Urine filtration membrane under a 4× objective, photographed by an automated digital microscope.
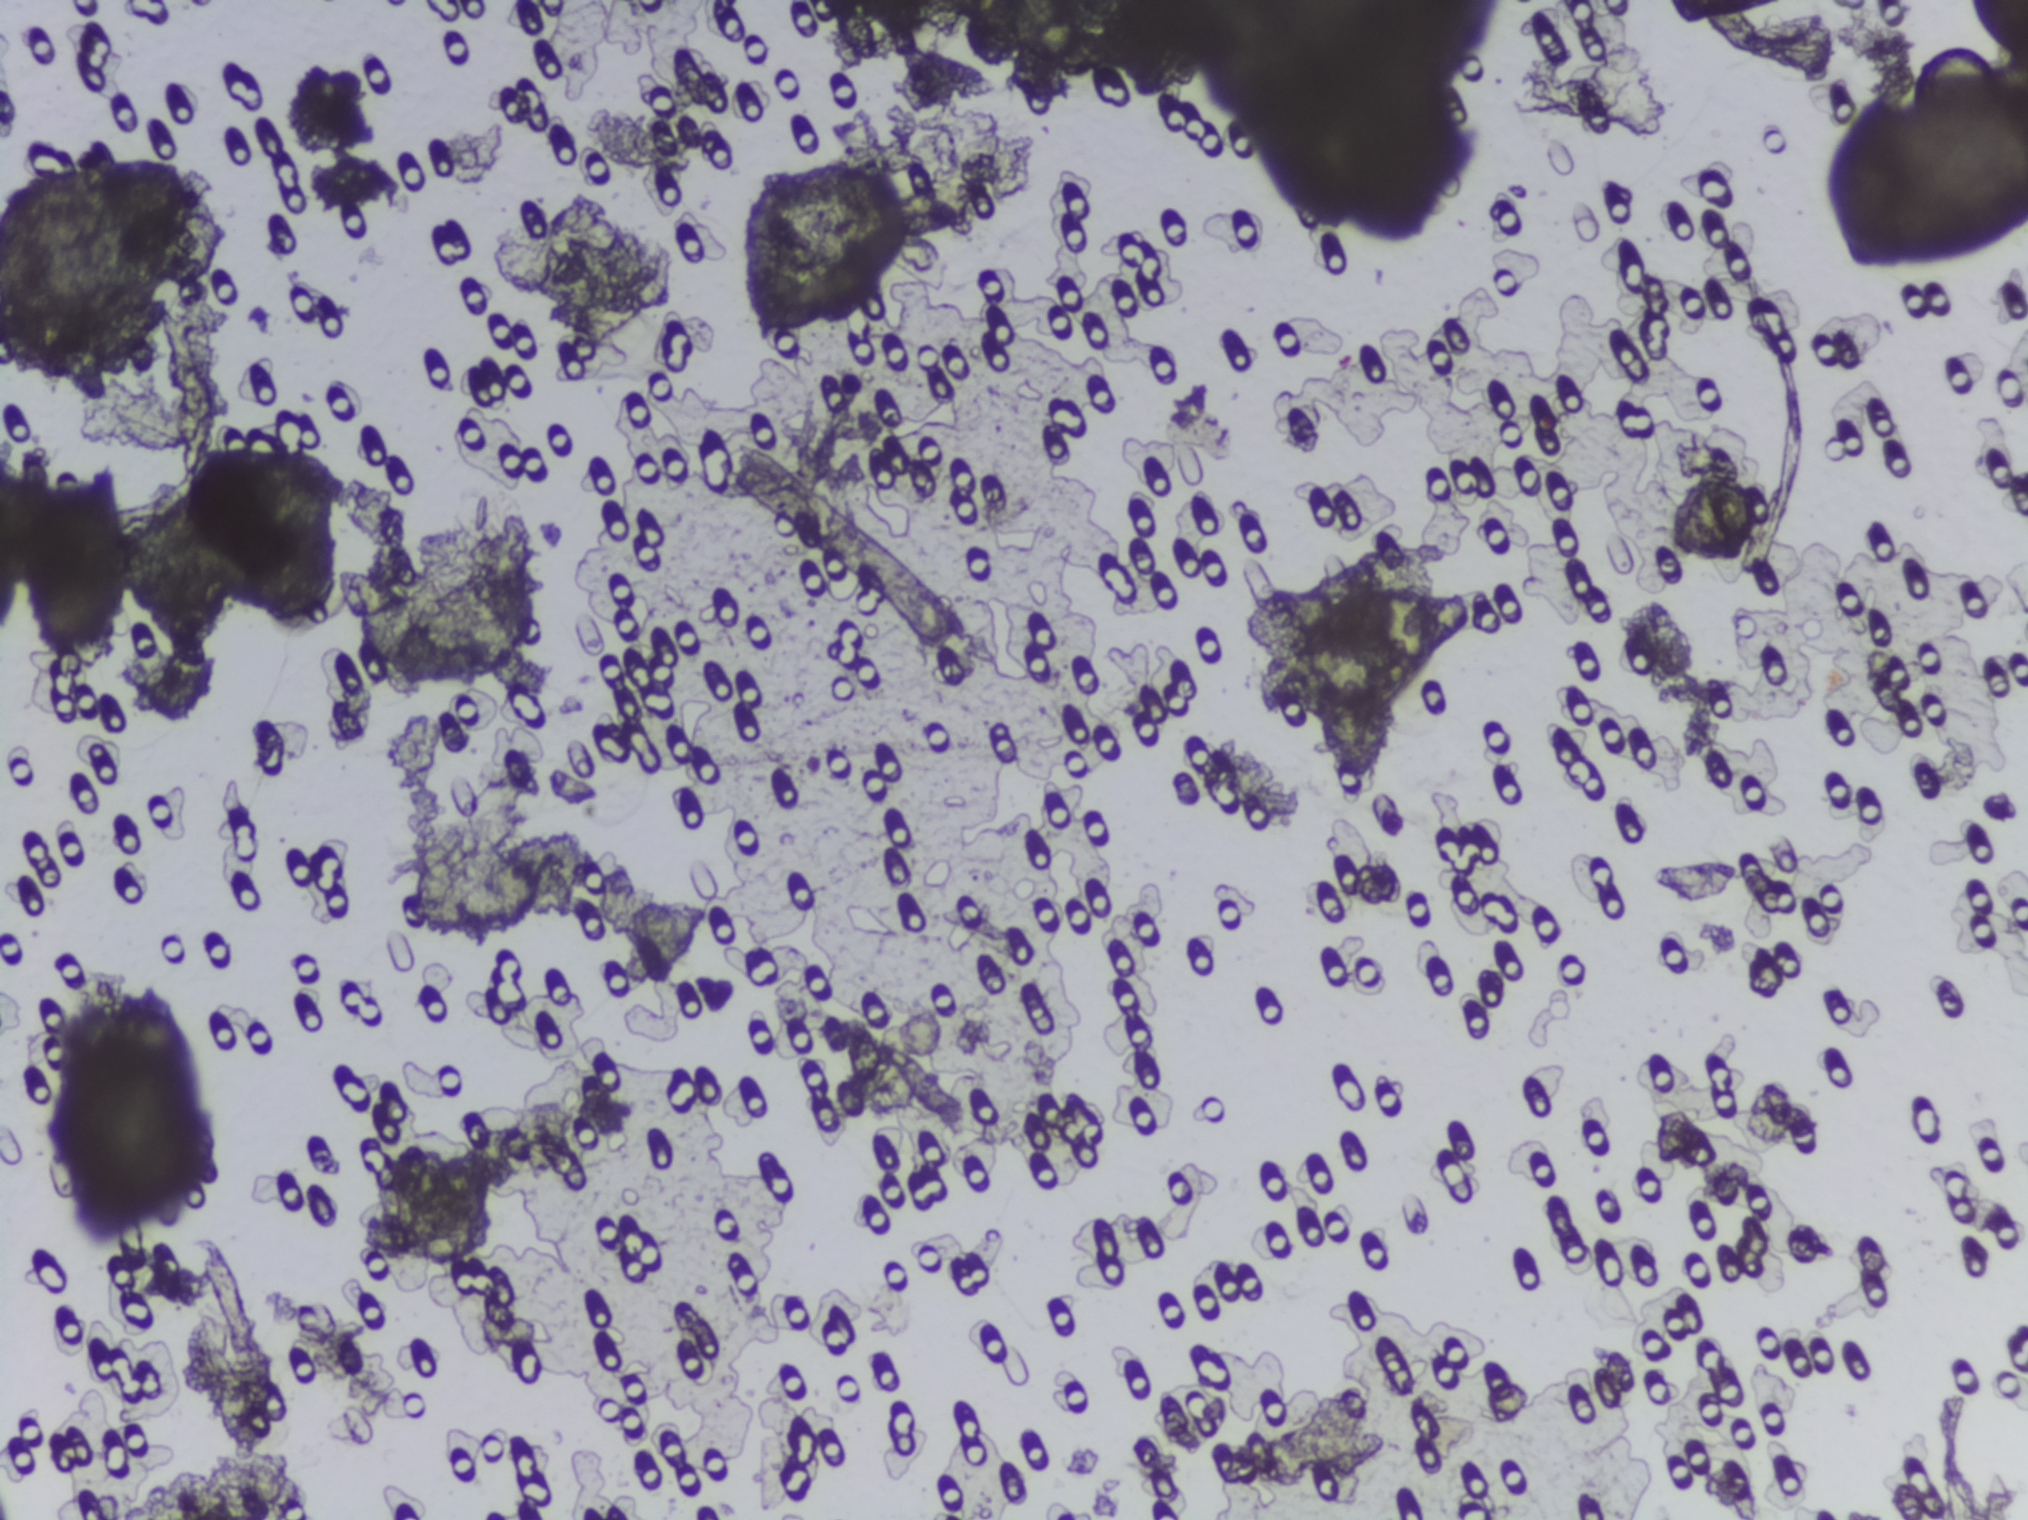
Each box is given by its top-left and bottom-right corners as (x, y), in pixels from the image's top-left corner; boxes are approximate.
Areas outlined as Schistosoma eggs: top-left (1254, 585), bottom-right (1471, 723). A single outlined area may contain several eggs.